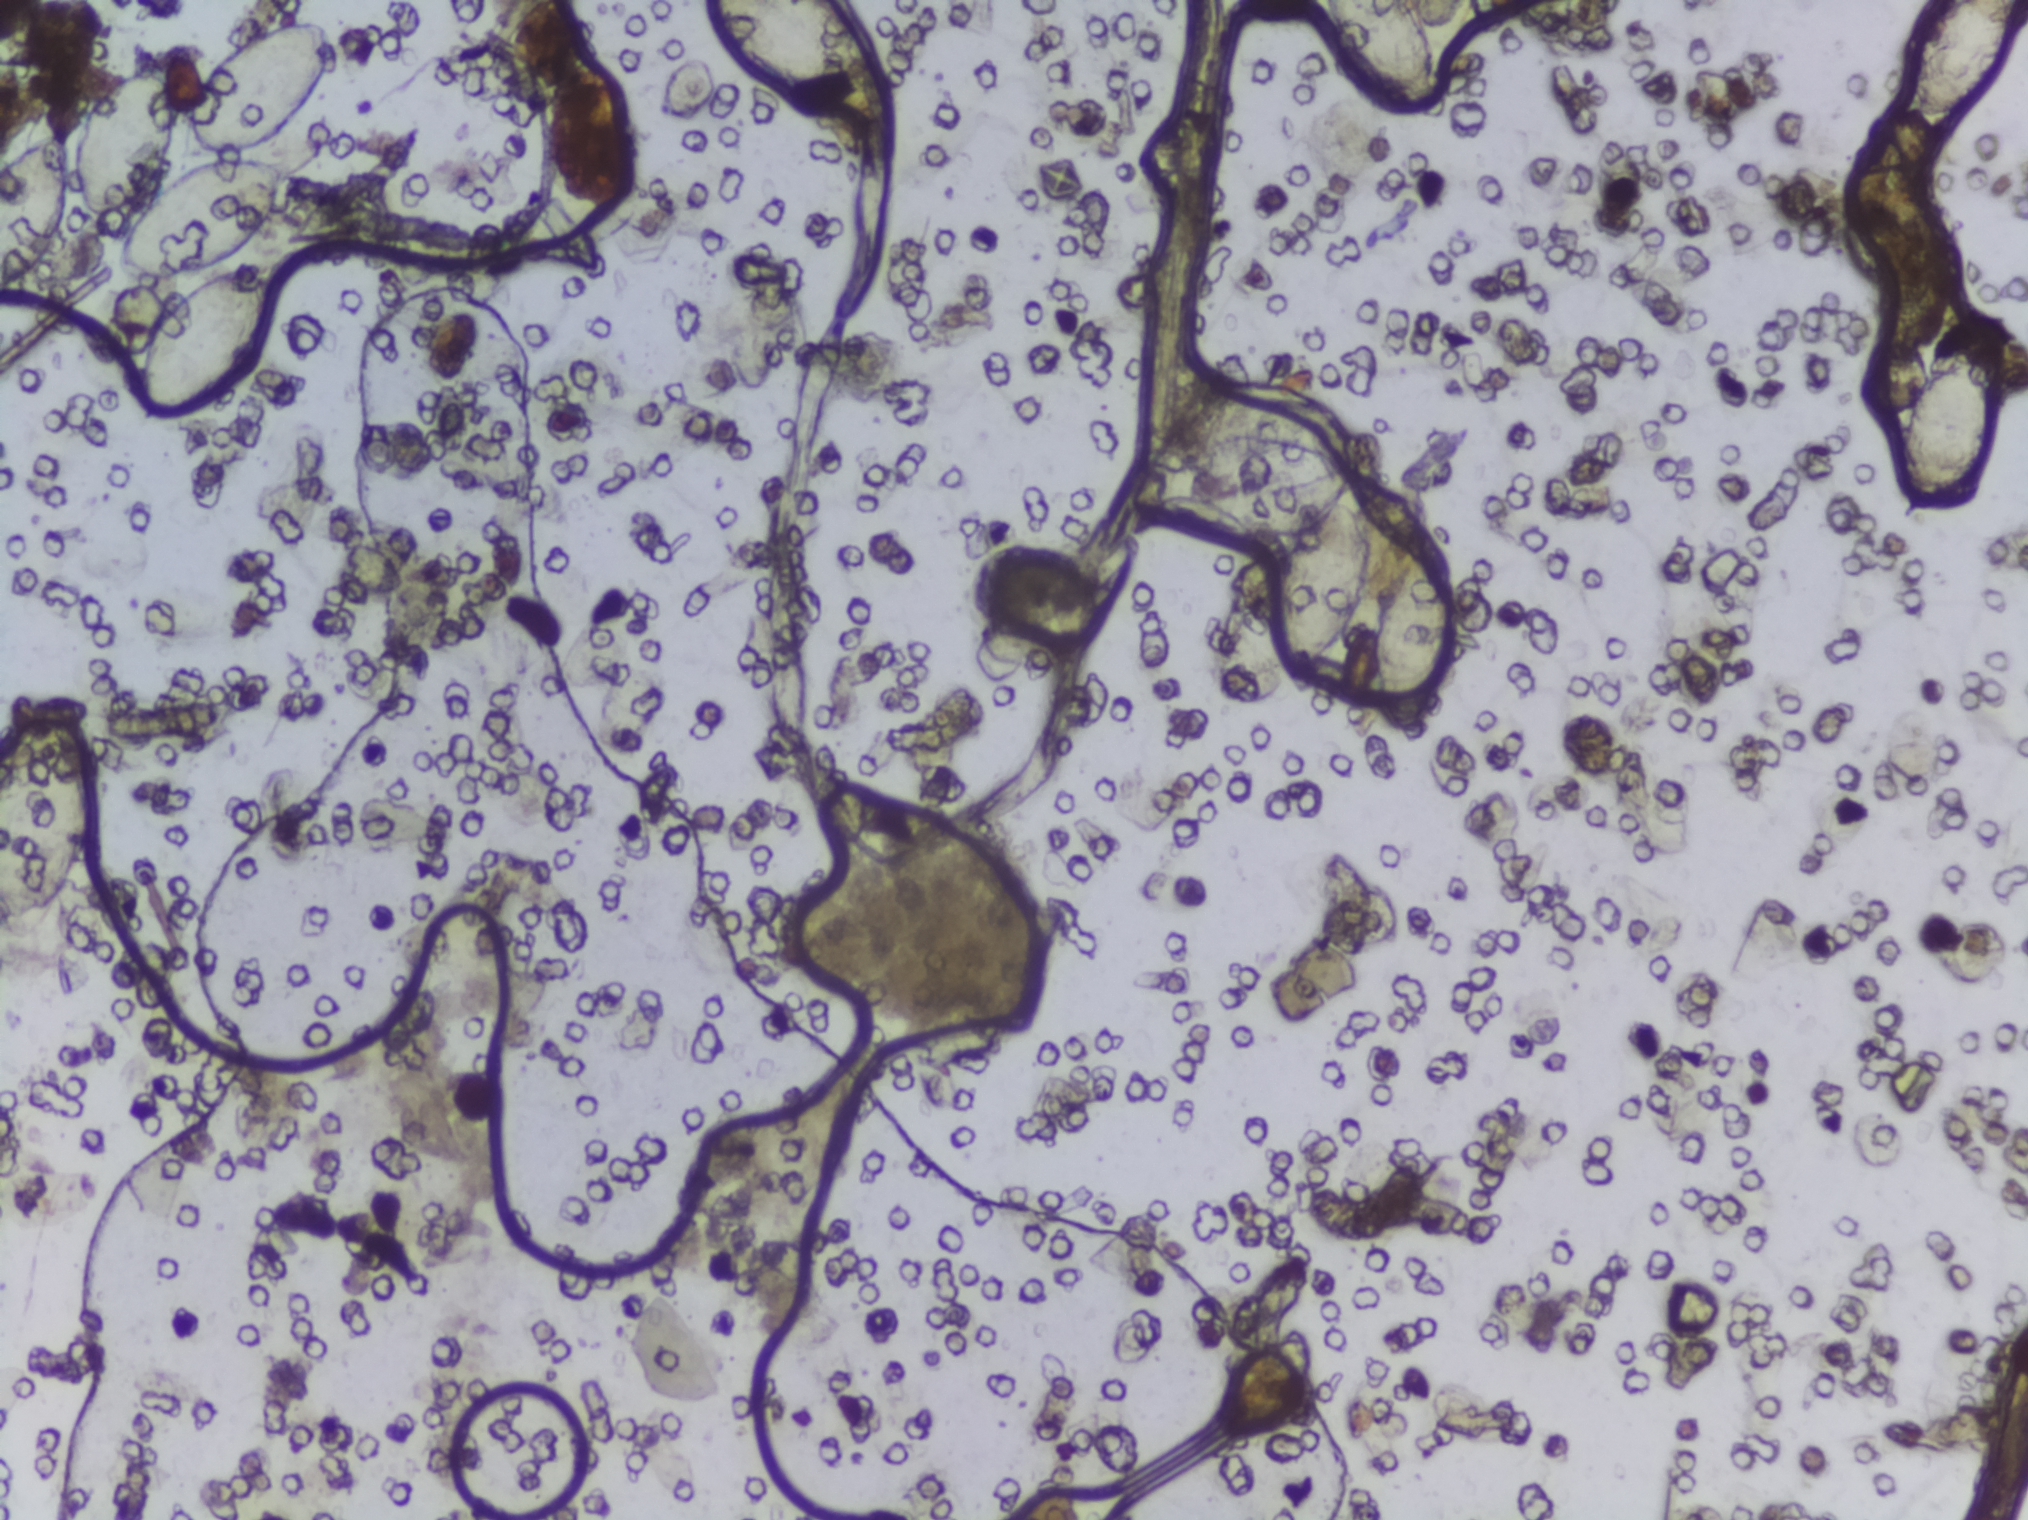
One field of view of a urine filter membrane, 4× objective, 2028 × 1520 pixels. Field of view: about 1.5 mm wide and 1.1 mm high.
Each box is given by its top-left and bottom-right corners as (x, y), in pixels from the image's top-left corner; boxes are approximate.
Outlined Schistosoma egg areas, left to right:
1. top-left (0, 135), bottom-right (67, 292) (reaching the left edge of the frame)
2. top-left (0, 703), bottom-right (94, 940) (reaching the left edge of the frame)
3. top-left (72, 21), bottom-right (332, 279)
4. top-left (134, 264), bottom-right (271, 421)
5. top-left (556, 600), bottom-right (662, 759)
6. top-left (712, 0), bottom-right (827, 93) (reaching the top edge of the frame)
7. top-left (1277, 481), bottom-right (1369, 684)
8. top-left (1327, 0), bottom-right (1430, 101) (reaching the top edge of the frame)
9. top-left (1374, 542), bottom-right (1454, 740)
10. top-left (1896, 341), bottom-right (1996, 524)
11. top-left (1899, 0), bottom-right (2018, 122) (reaching the top edge of the frame)
An outlined area can hold more than one egg. Any one outlined egg may, rarely, be S. mansoni rather than S. haematobium.